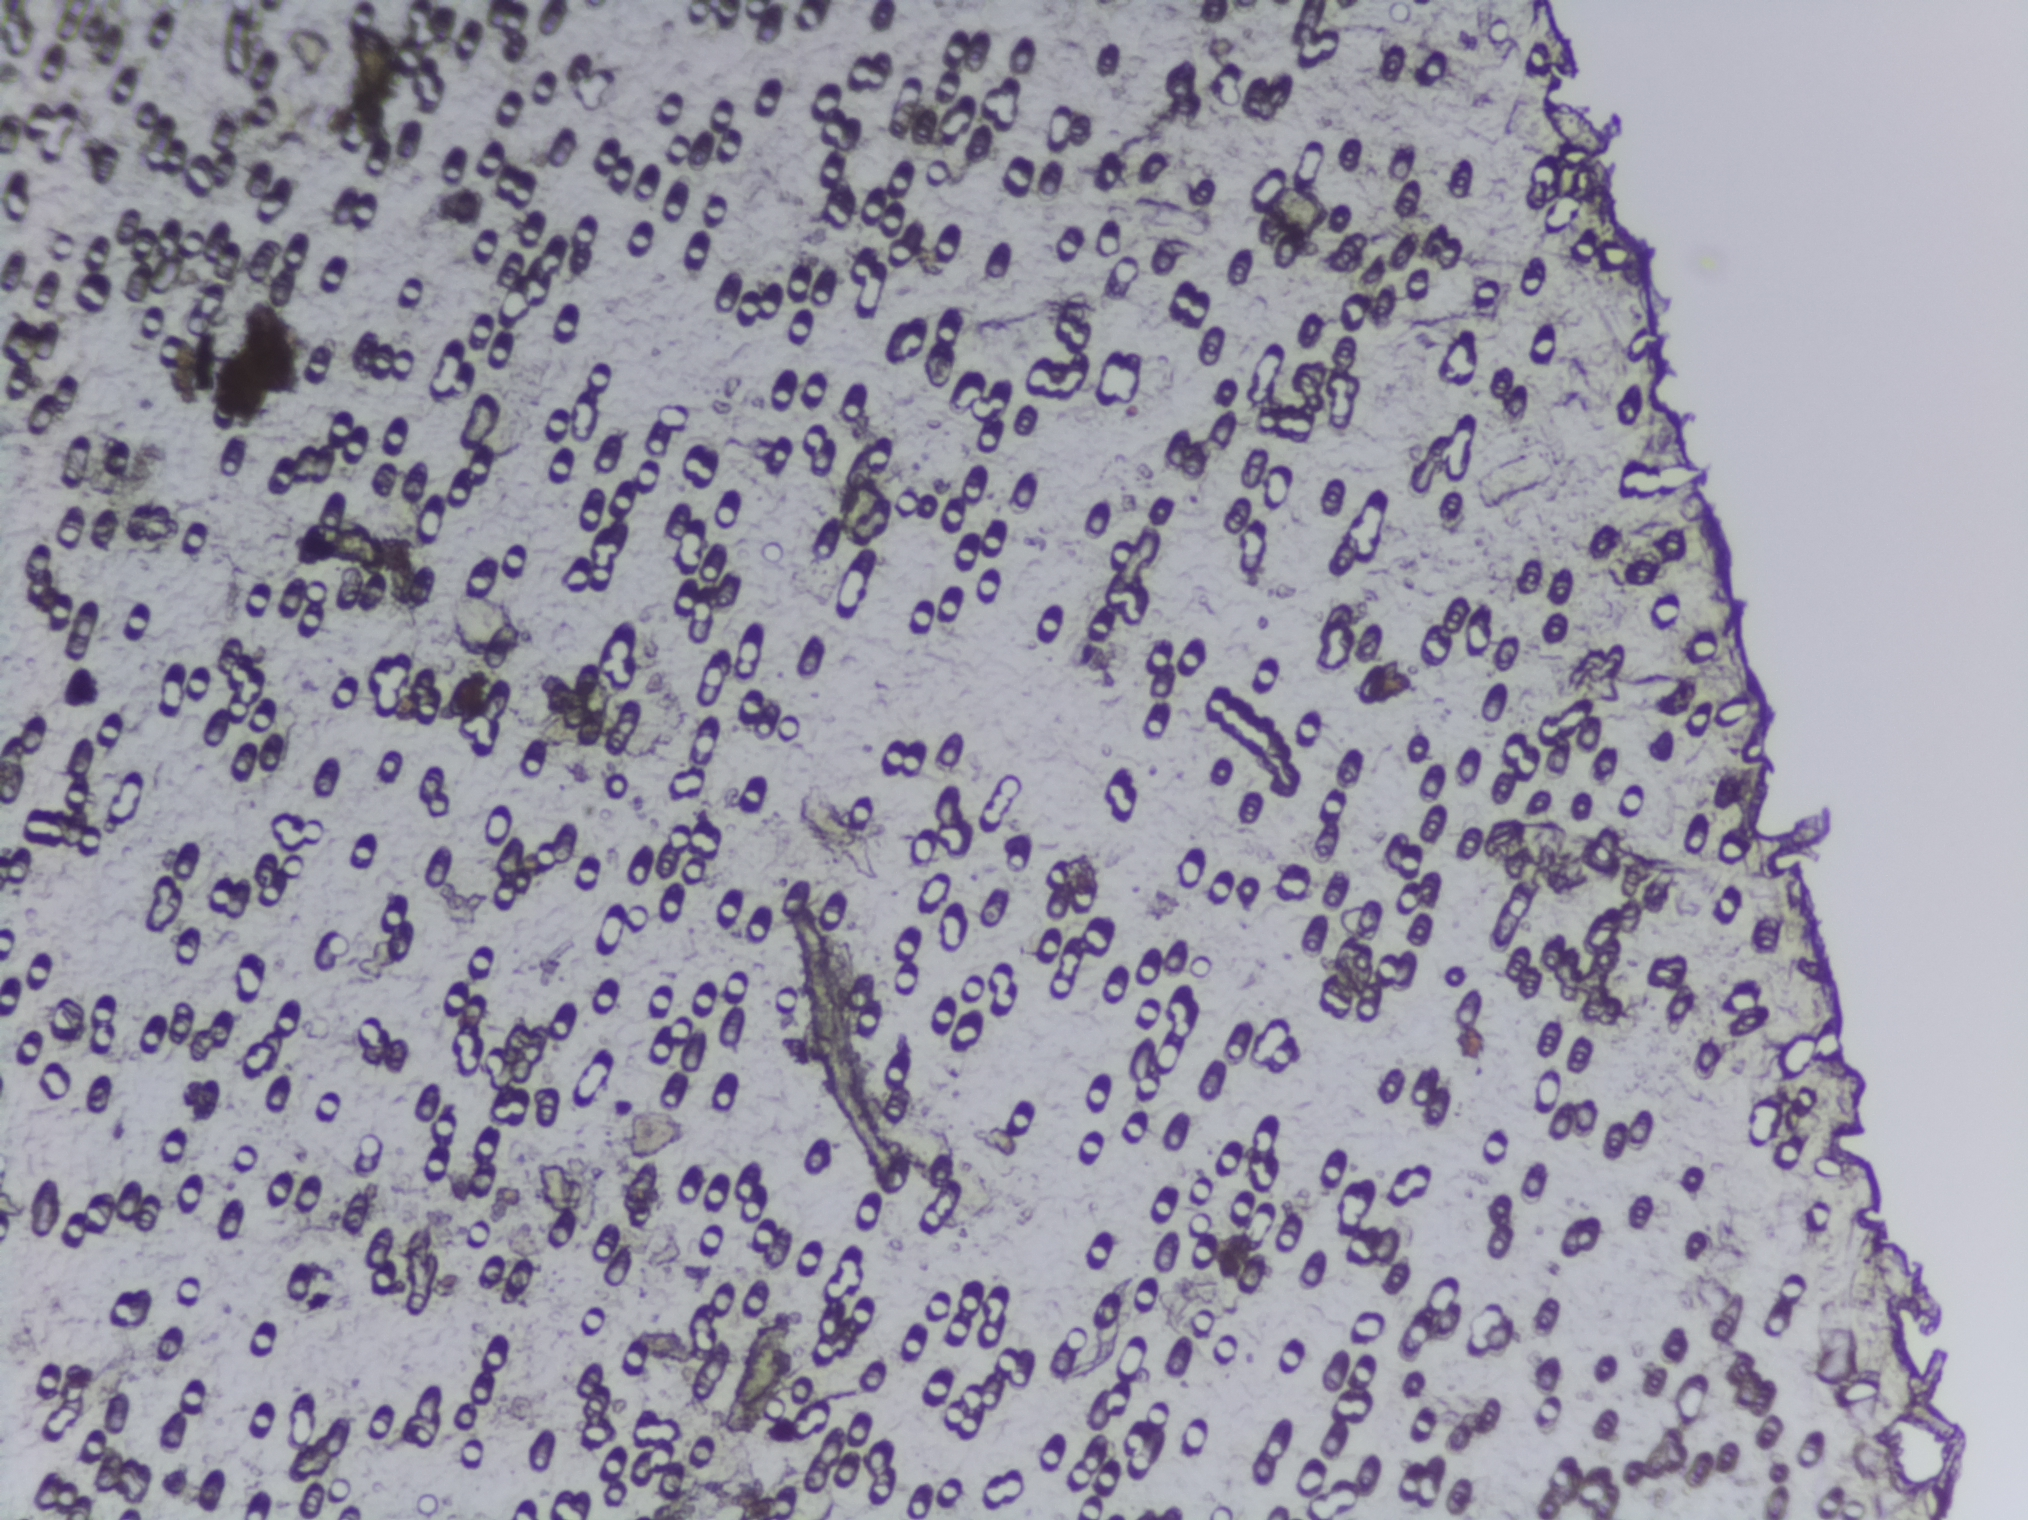
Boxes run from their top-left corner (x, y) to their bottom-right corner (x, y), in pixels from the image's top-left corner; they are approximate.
The expert annotation outlines no Schistosoma egg in this image.
Photograph from an automated digital microscope: urine filter membrane, 4× objective.